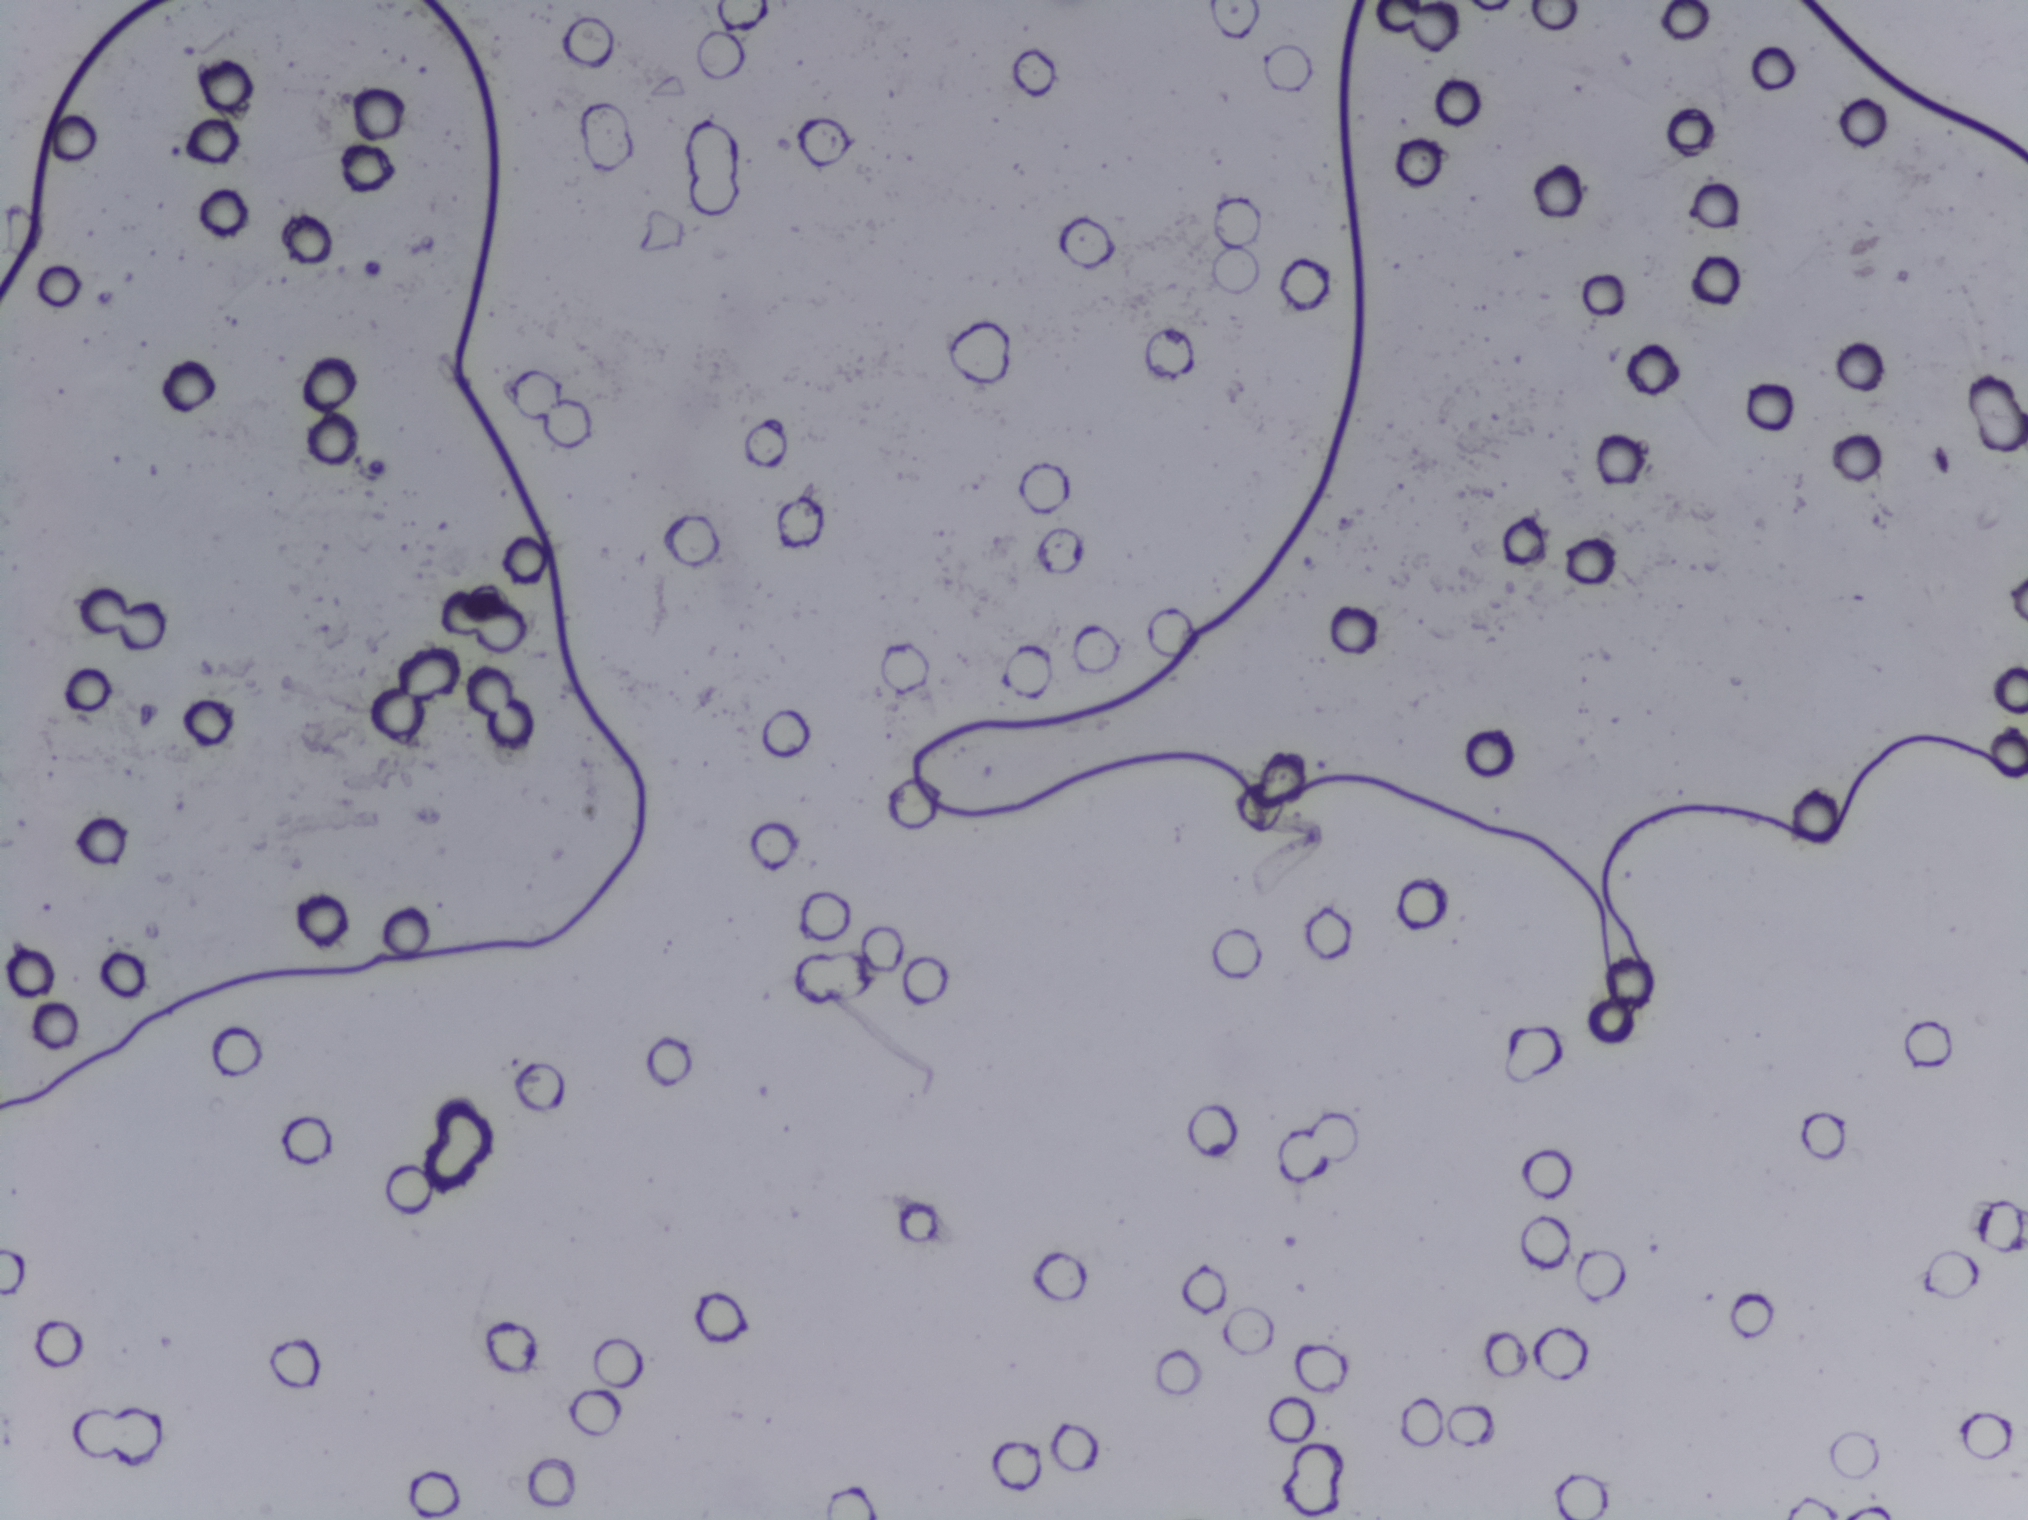
Photomicrograph of a urine filtration membrane, 4× objective. The image covers about 1.5 × 1.1 mm of the membrane.
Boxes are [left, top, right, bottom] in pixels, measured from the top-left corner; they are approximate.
The expert annotation outlines no Schistosoma egg in this image.